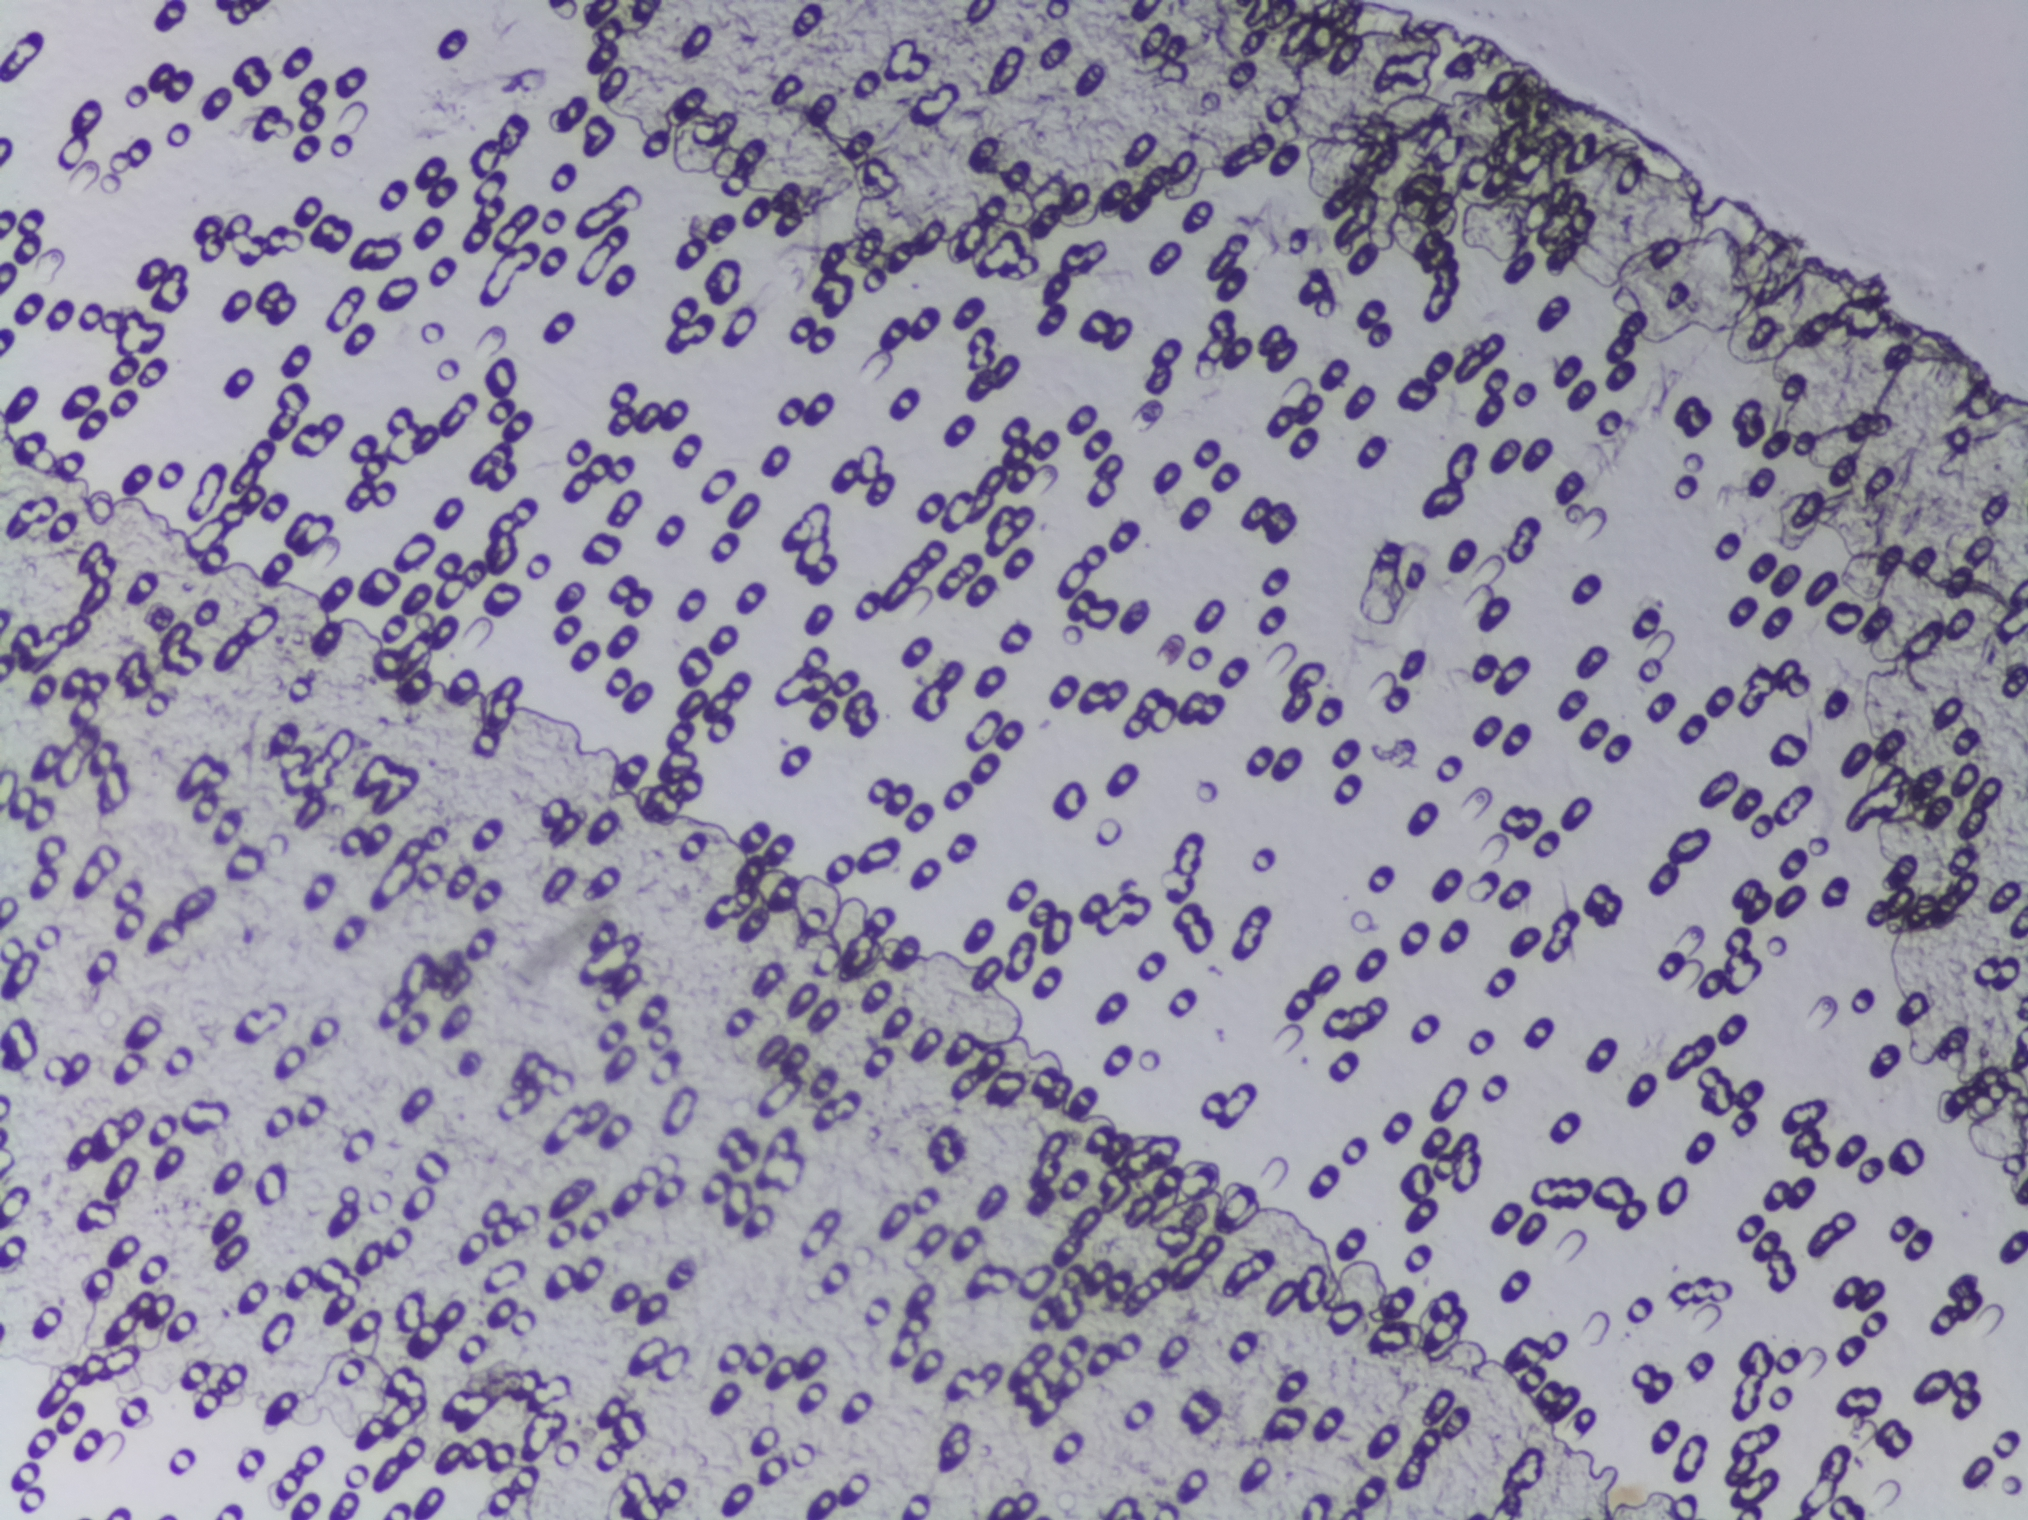
Photomicrograph of a urine filtration membrane, 4× objective.
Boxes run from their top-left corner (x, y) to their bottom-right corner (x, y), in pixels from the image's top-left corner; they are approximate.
Schistosoma eggs: none outlined.